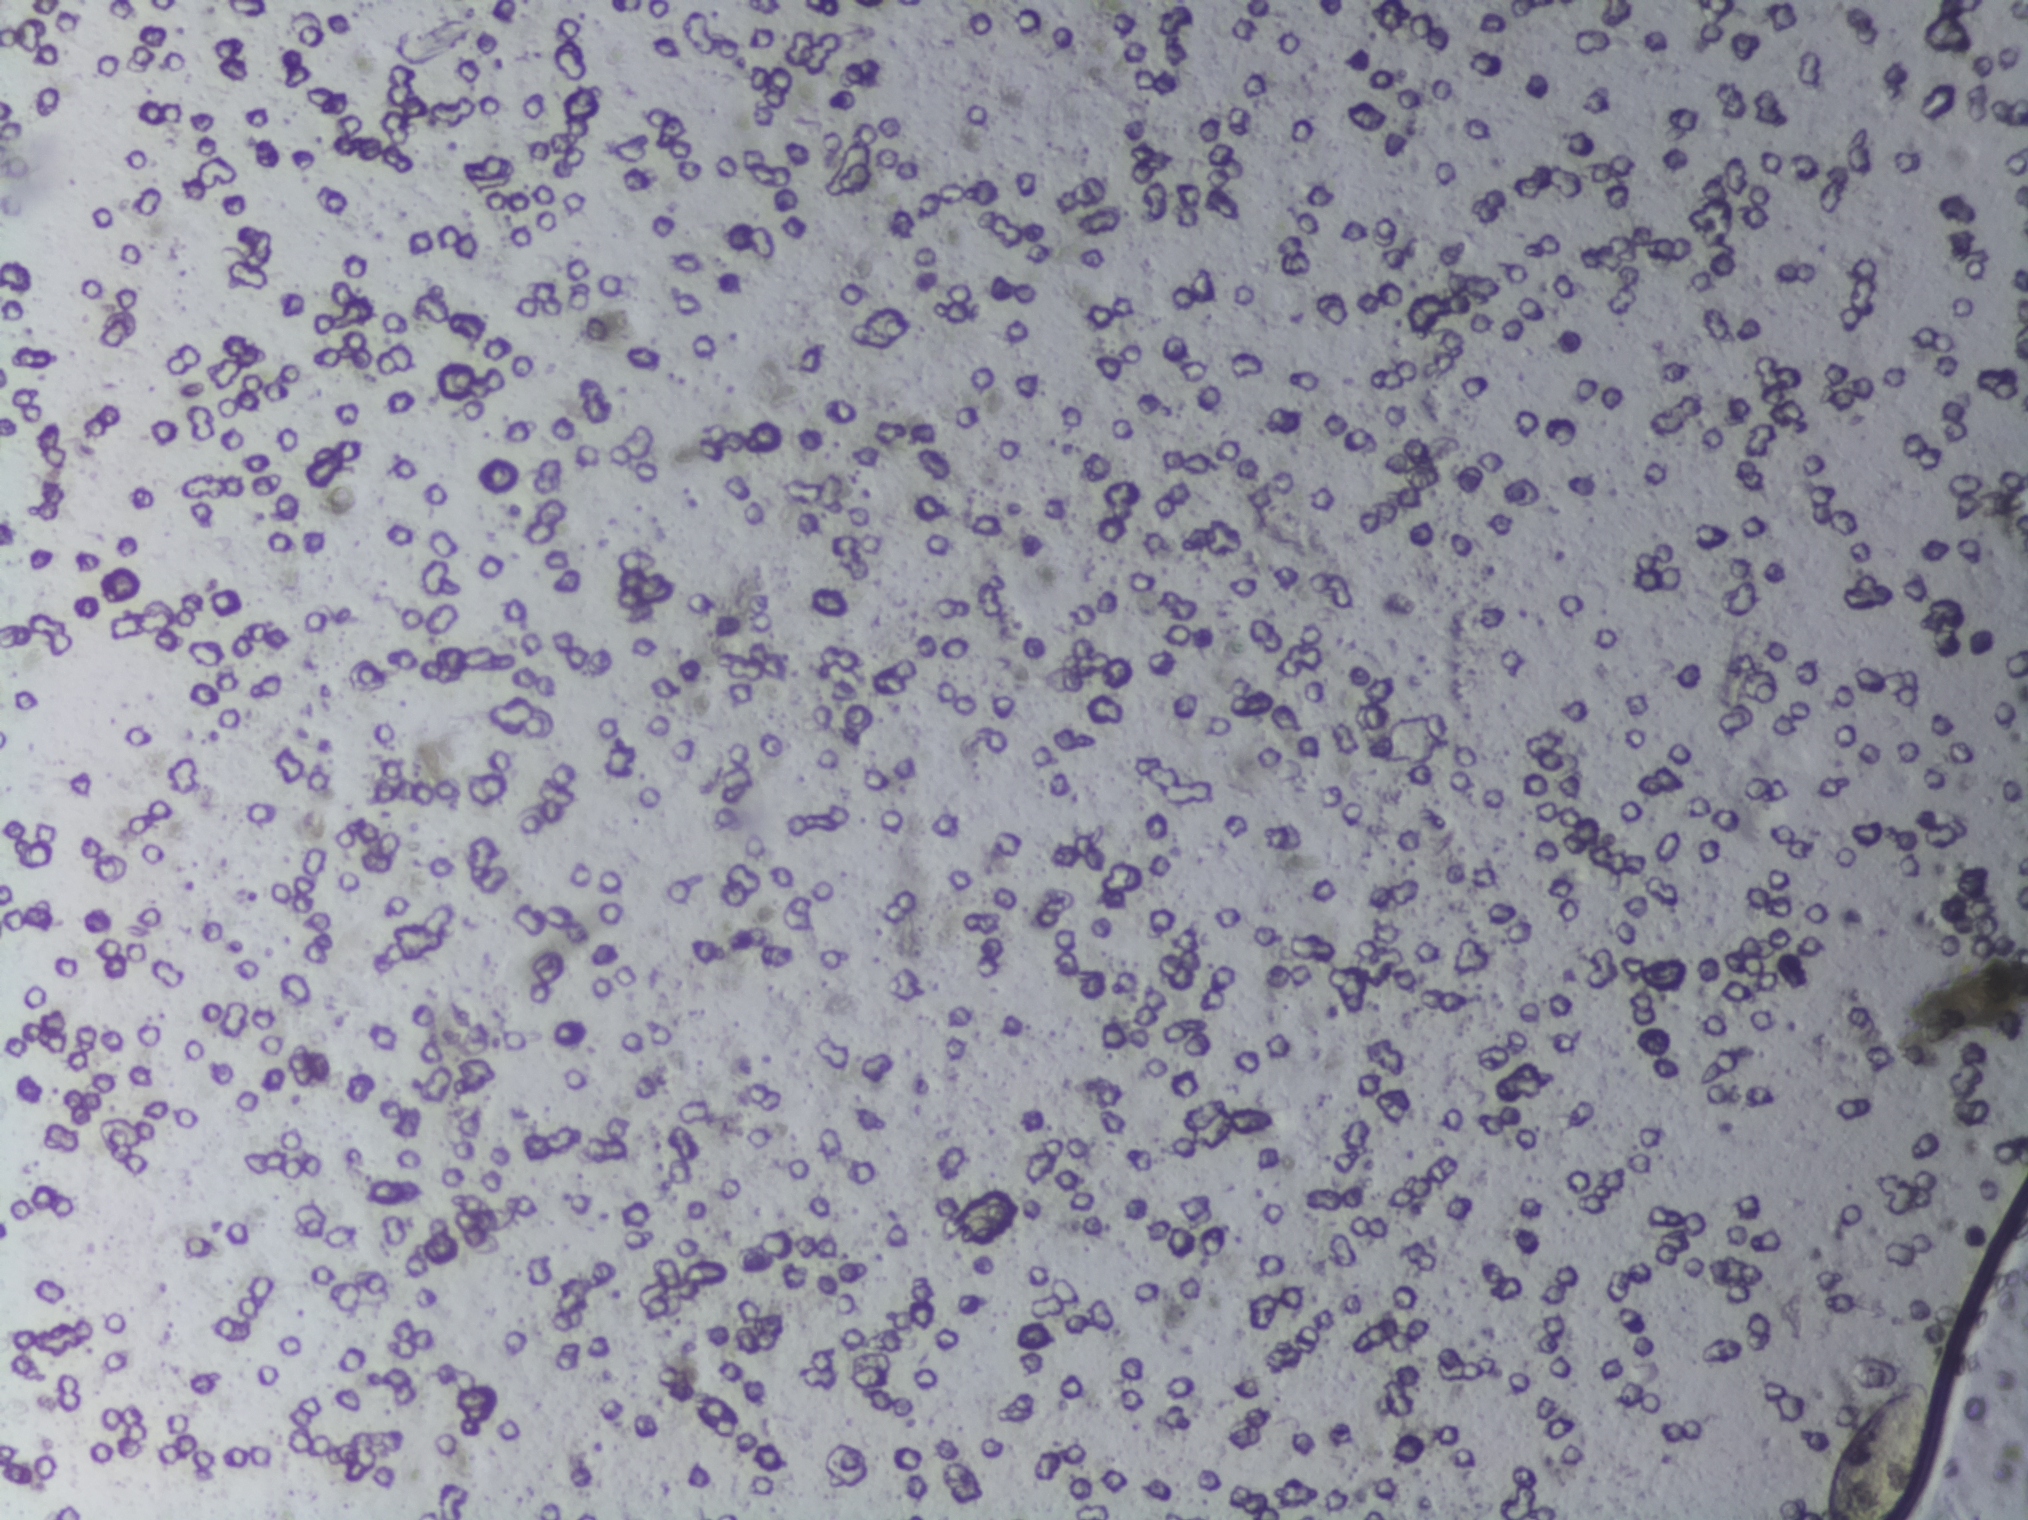
Photograph from an automated digital microscope: urine filter membrane, 4× objective.
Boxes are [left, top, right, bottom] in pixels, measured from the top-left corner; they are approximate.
No Schistosoma egg is outlined in this image's expert annotation.